Photograph from an automated digital microscope: urine filter membrane, 4× objective.
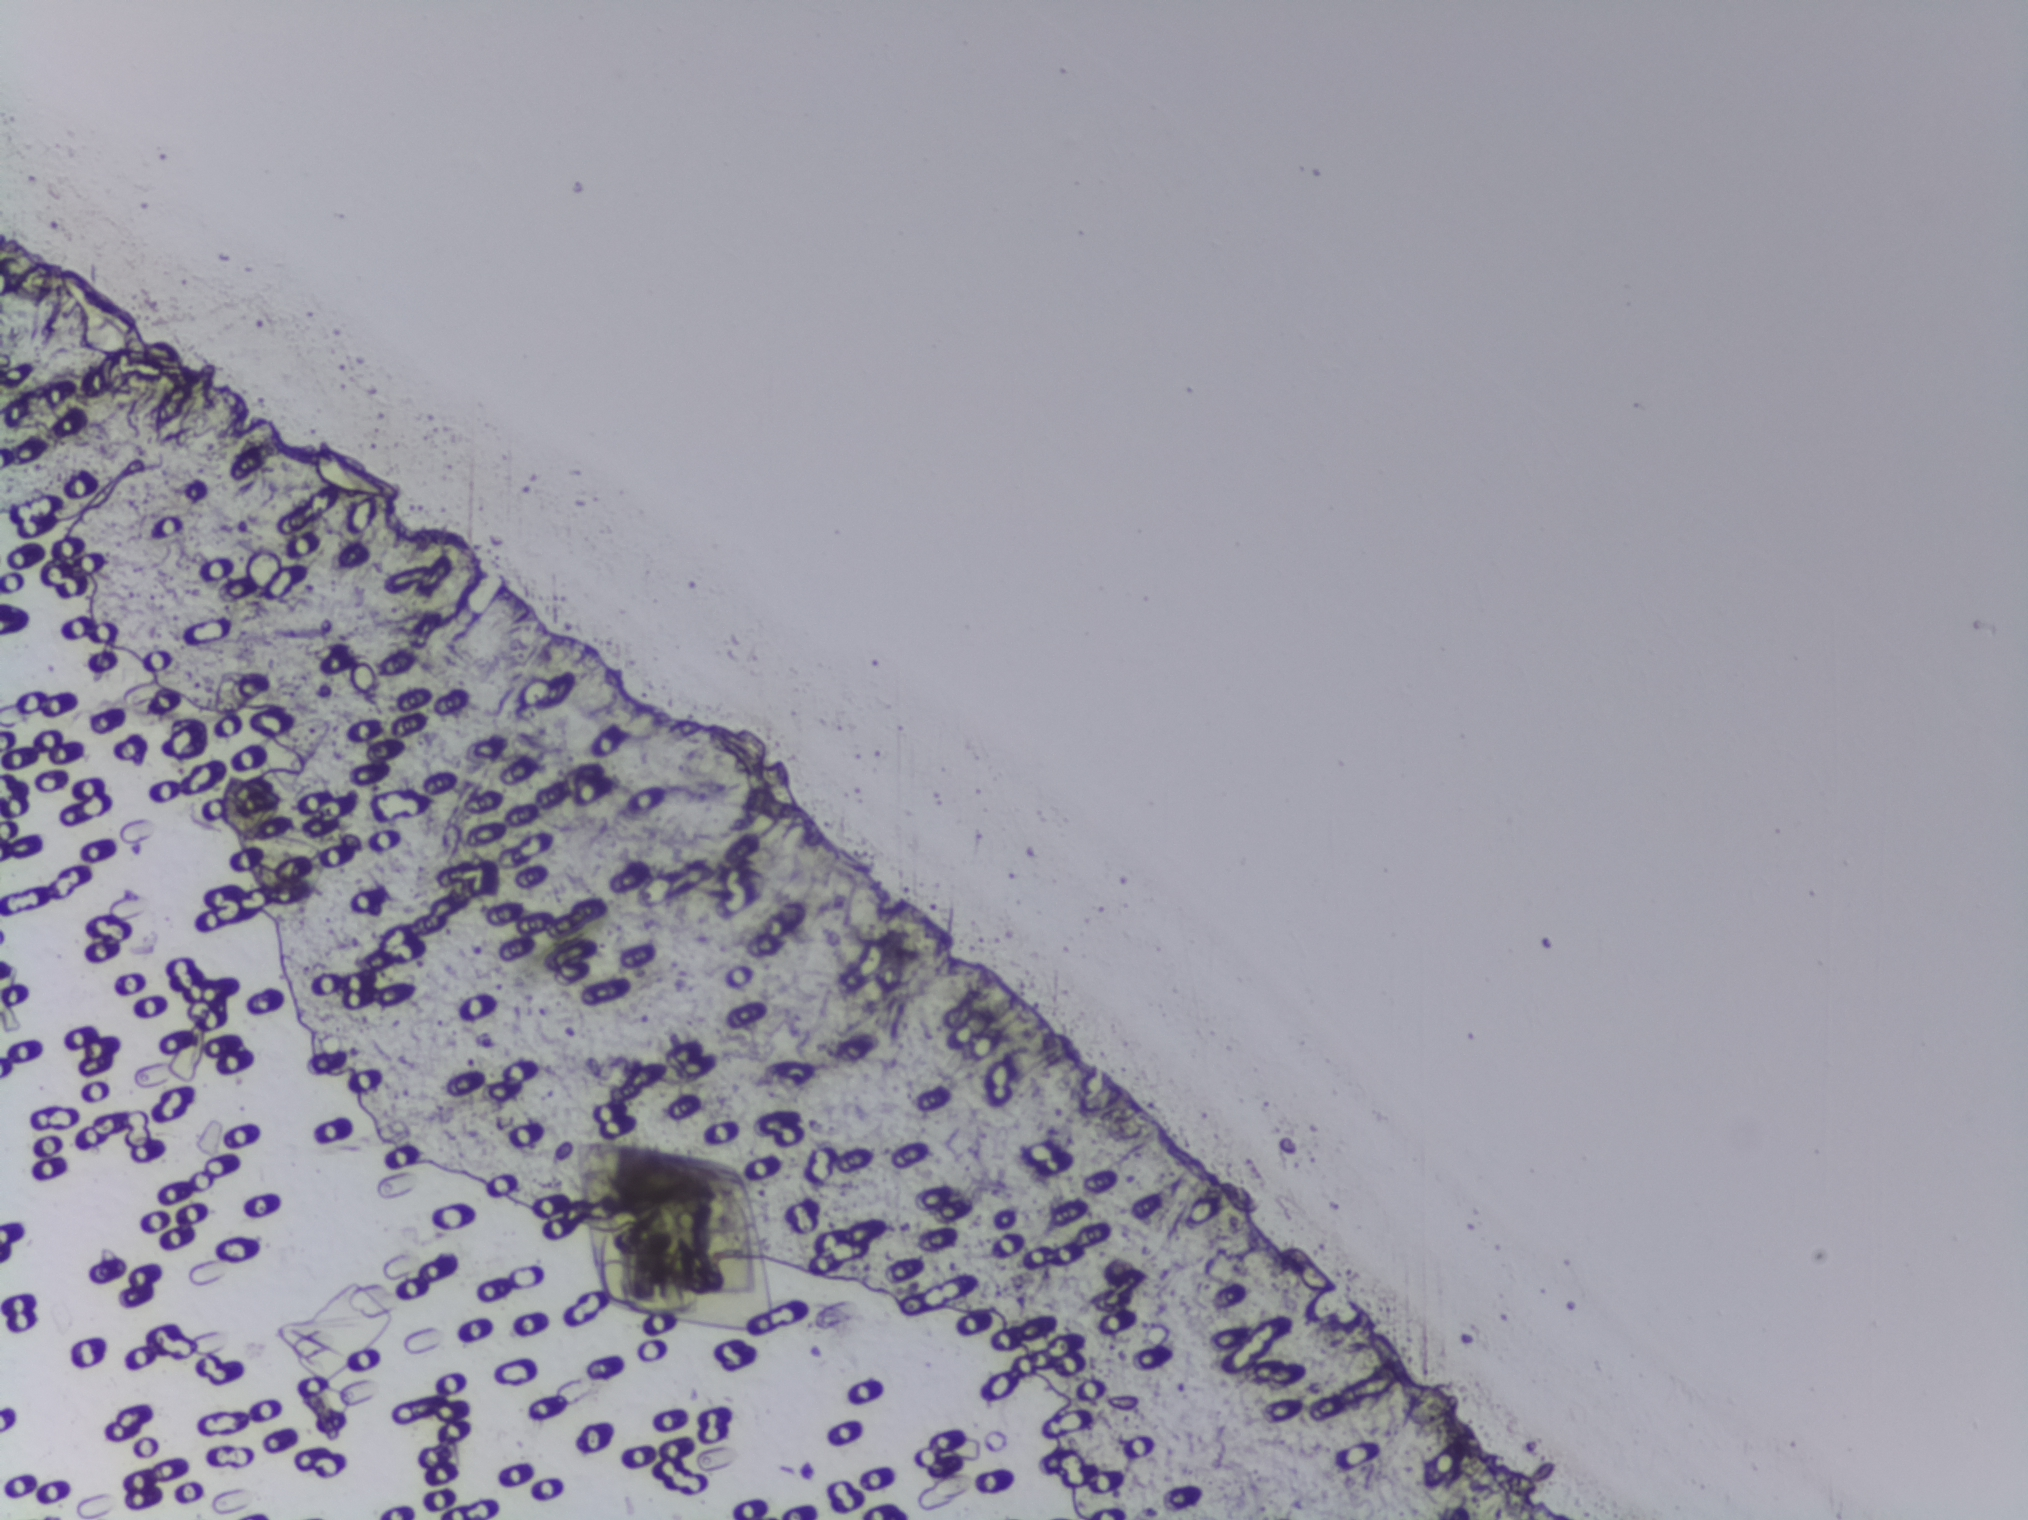
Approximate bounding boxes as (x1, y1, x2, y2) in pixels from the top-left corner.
The expert annotation marks no Schistosoma egg in this field of view.